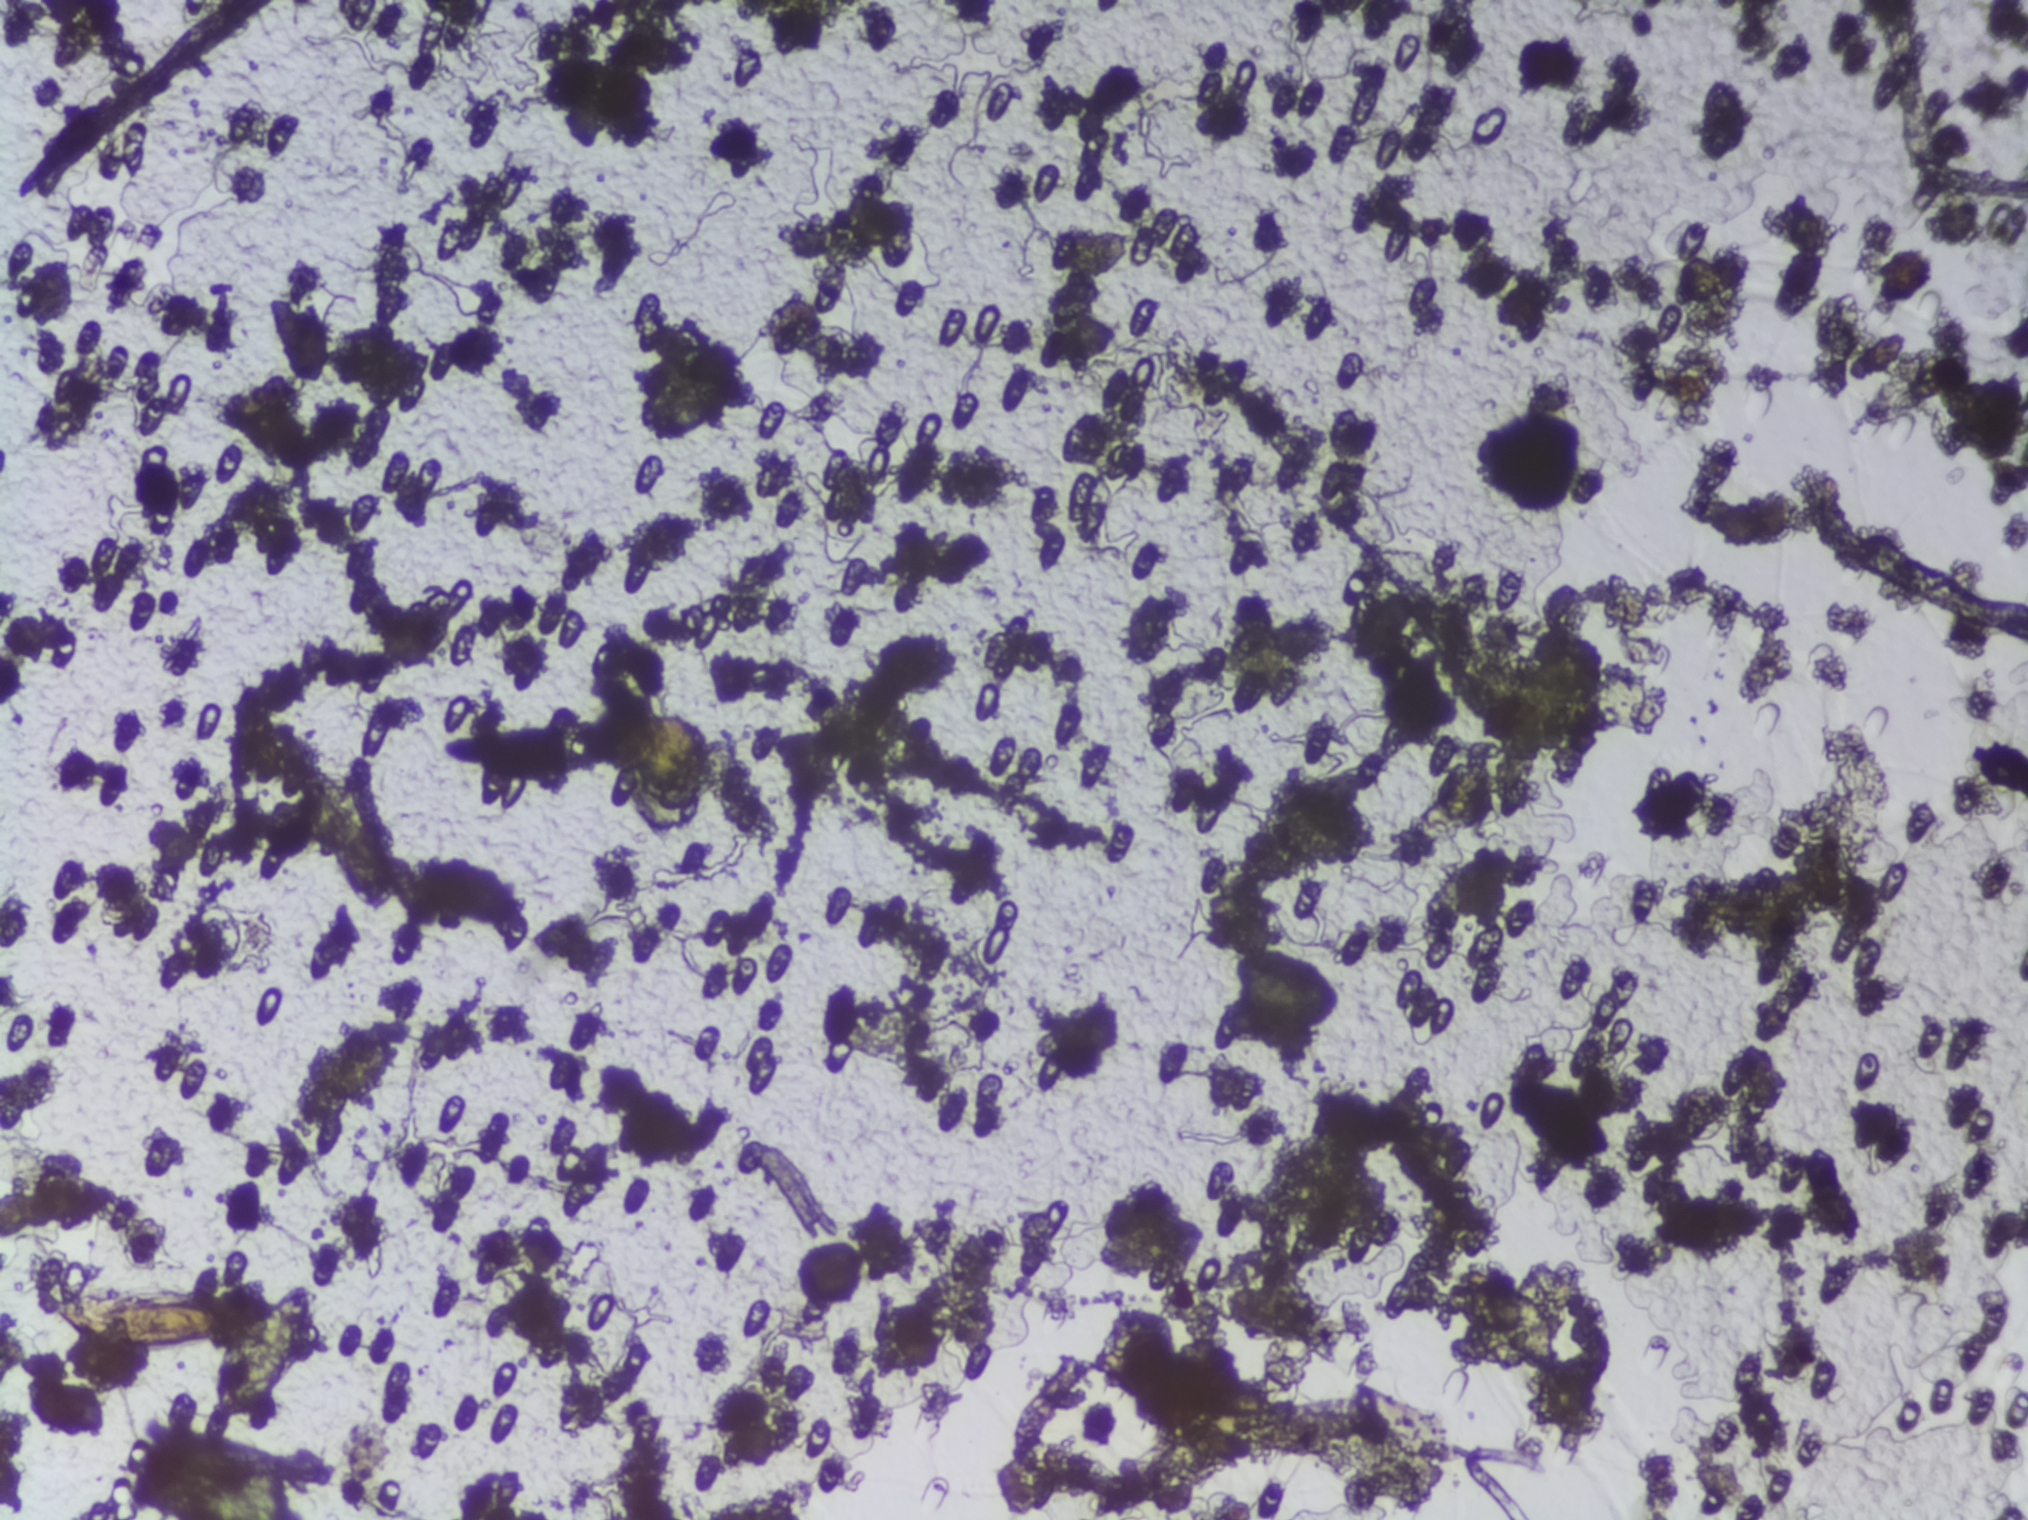
Microscope photograph (4× objective) of a membrane that a urine sample was filtered through. The field of view is about 1.5 mm × 1.1 mm.
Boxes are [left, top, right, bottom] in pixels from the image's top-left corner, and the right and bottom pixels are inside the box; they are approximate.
{"schistosoma_egg_areas_xyxy_px": [[44, 1274, 316, 1421], [1499, 1077, 1611, 1164]]}
An outlined area can hold more than one egg.